Urine filtration membrane under a 4× objective, photographed by an automated digital microscope. The field of view is about 1.5 mm × 1.1 mm.
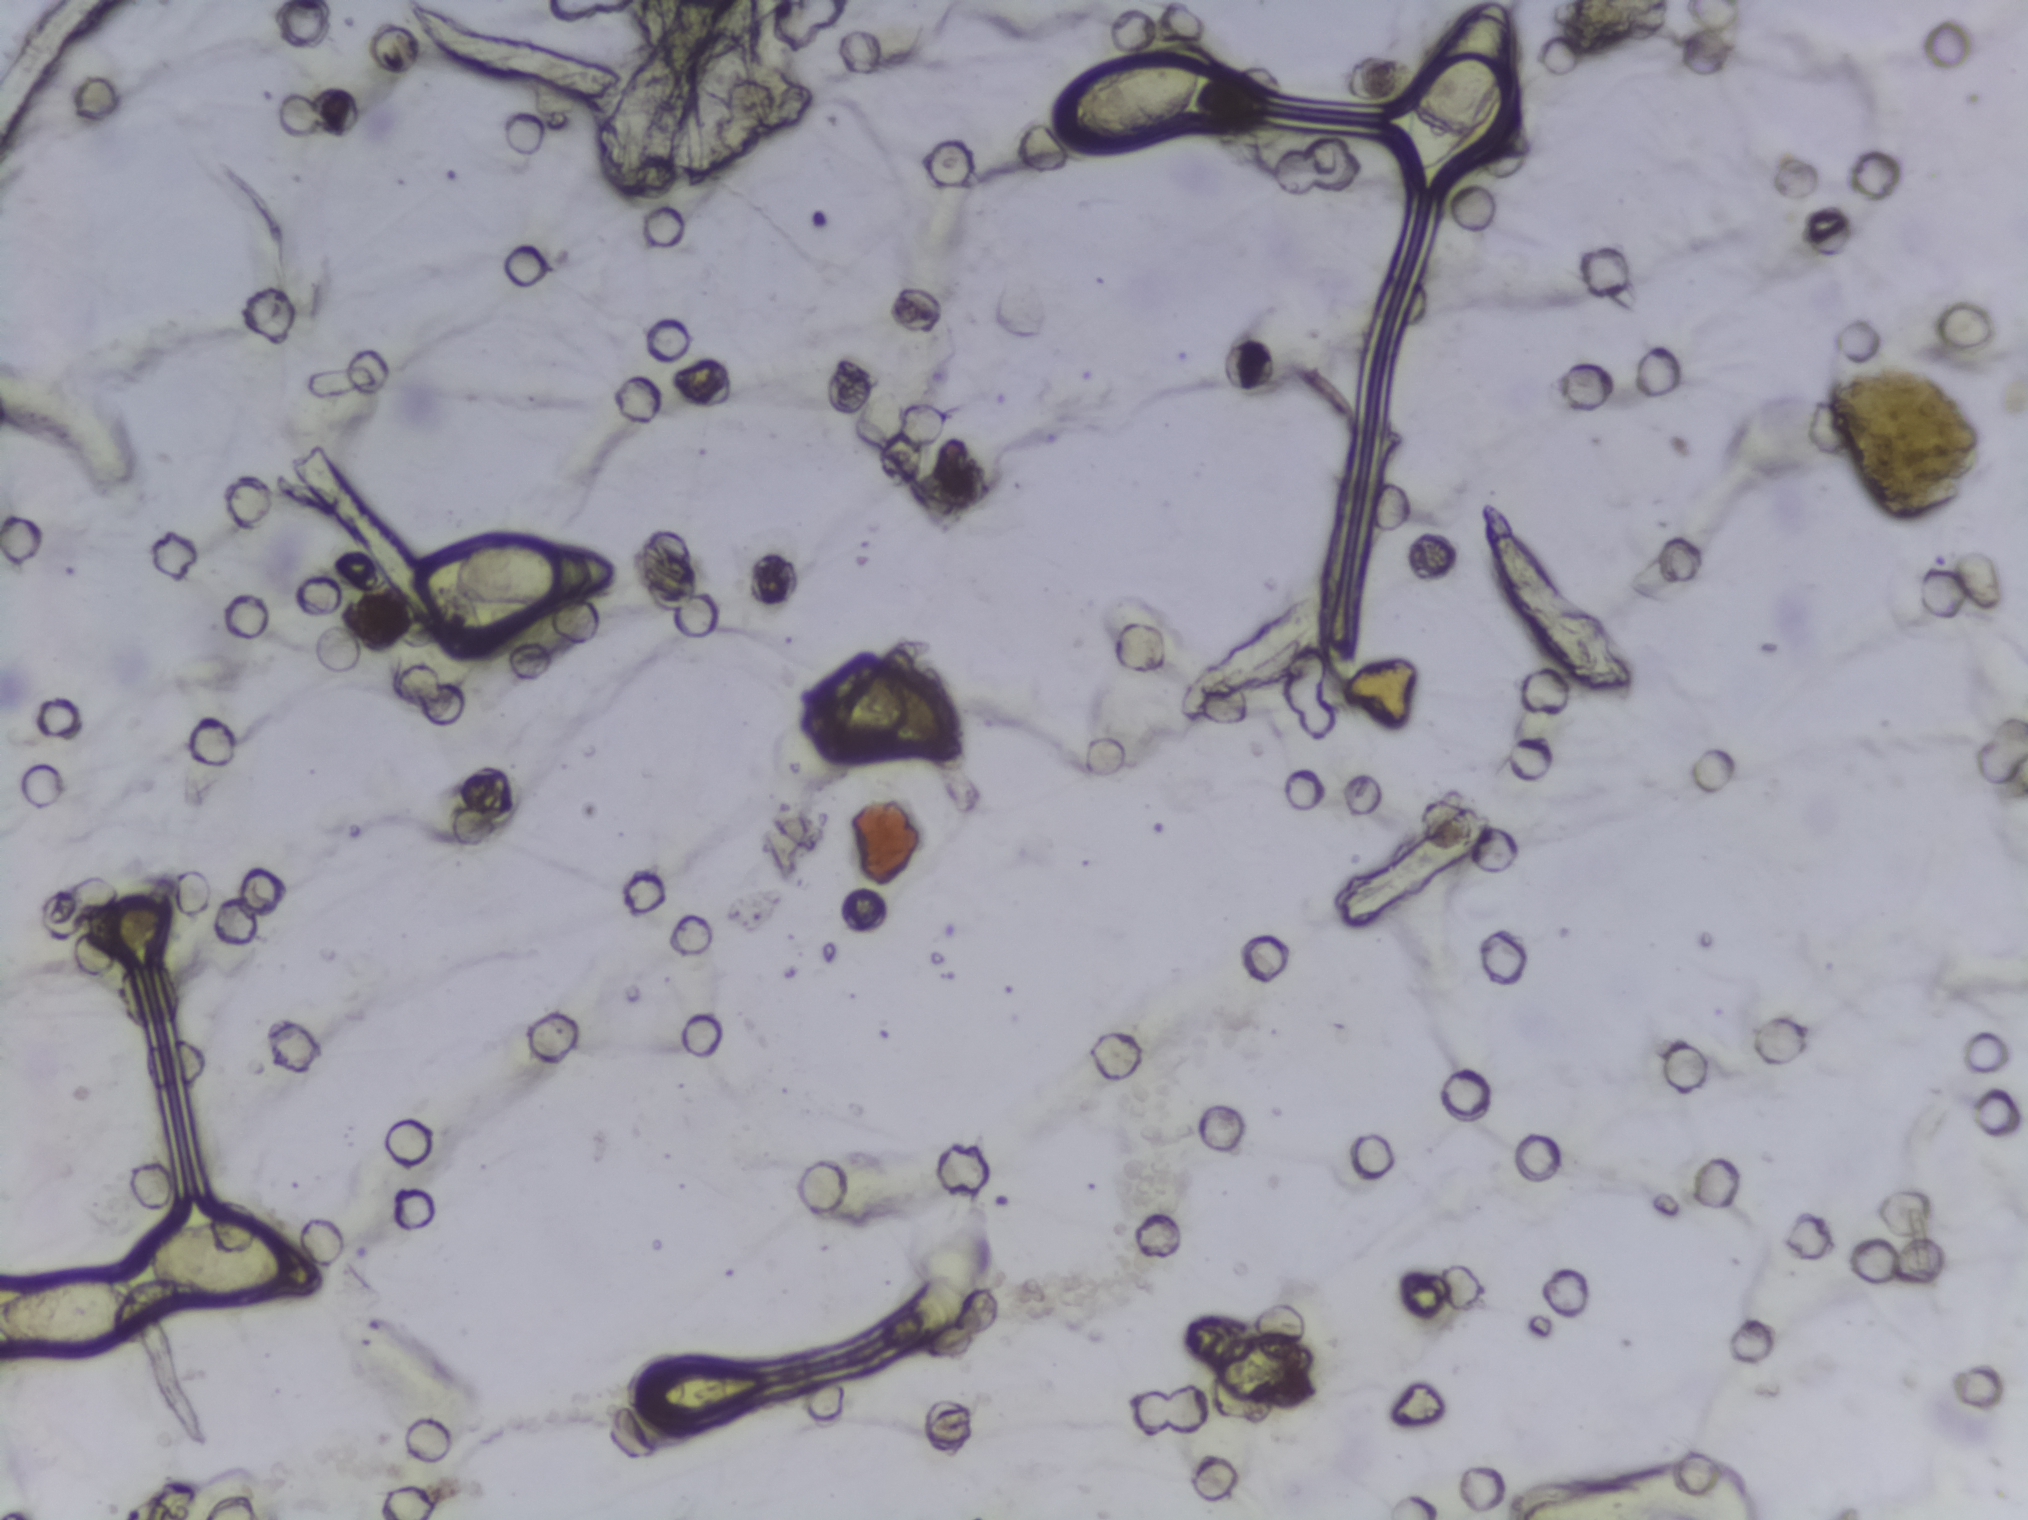
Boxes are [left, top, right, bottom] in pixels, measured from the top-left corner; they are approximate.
Areas outlined as Schistosoma eggs: [0, 1275, 155, 1352] (reaching the left edge of the frame); [139, 1217, 304, 1299]; [447, 532, 626, 614]; [1050, 41, 1203, 150]; [1400, 0, 1519, 176] (reaching the top edge of the frame). Eggs that touch can end up inside the same outlined area. Any one outlined egg may, rarely, be S. mansoni rather than S. haematobium.